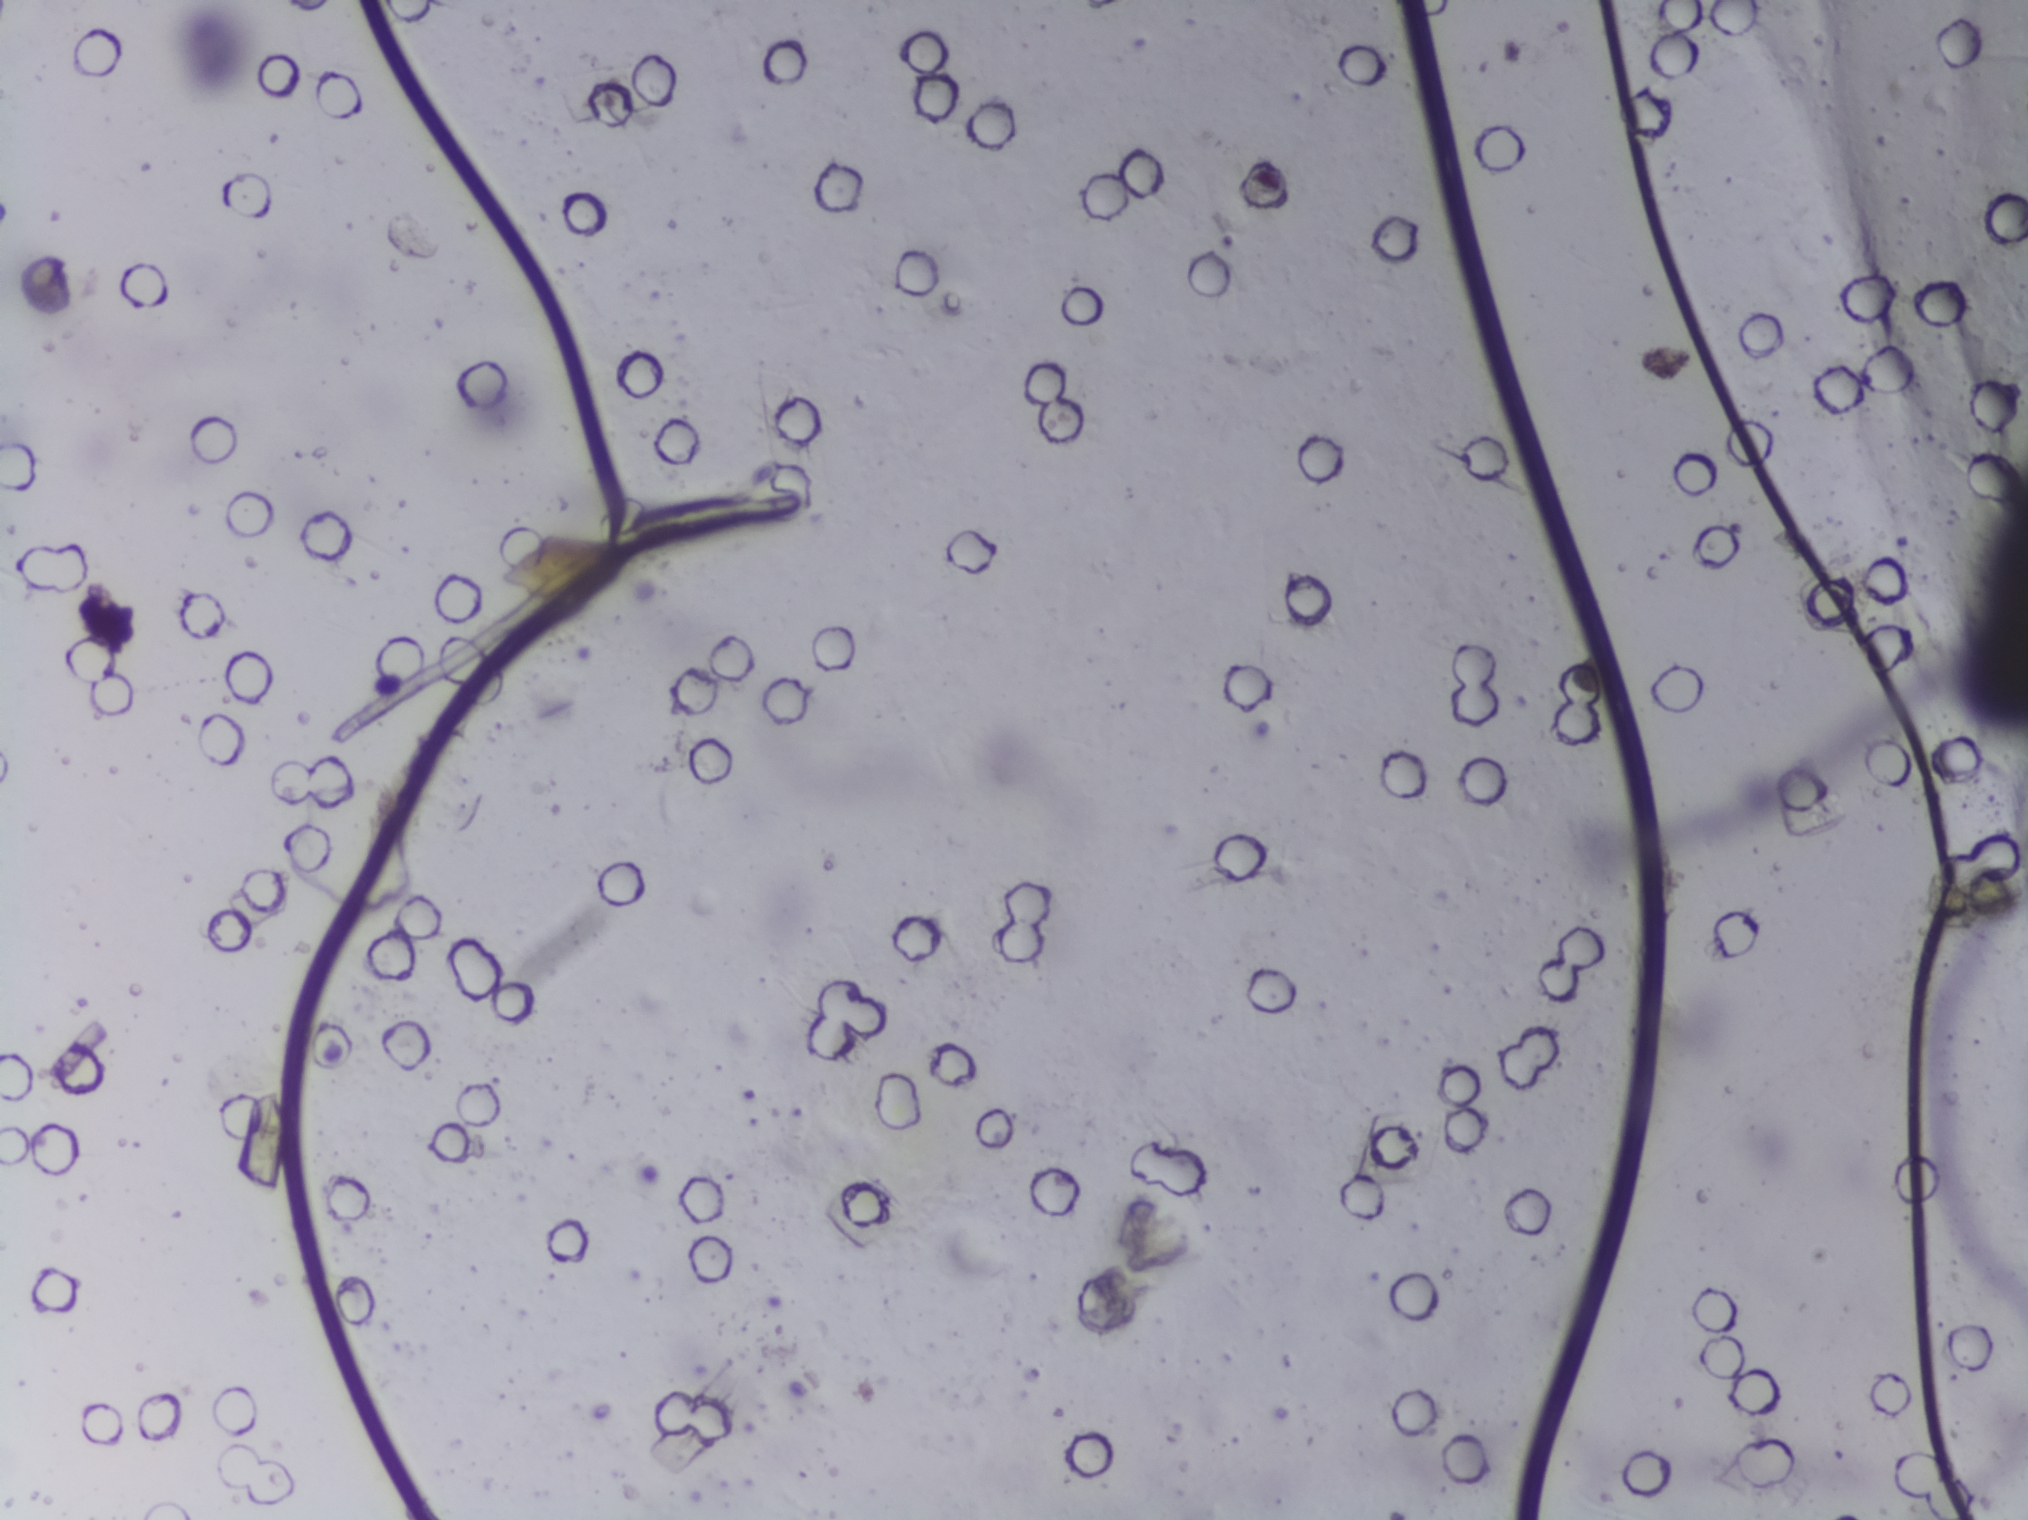
One field of view of a urine filter membrane, 4× objective, 2028 × 1520 pixels.
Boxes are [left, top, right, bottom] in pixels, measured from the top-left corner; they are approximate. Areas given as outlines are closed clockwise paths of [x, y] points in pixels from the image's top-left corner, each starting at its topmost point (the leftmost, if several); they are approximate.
No Schistosoma egg is outlined in this image's expert annotation.